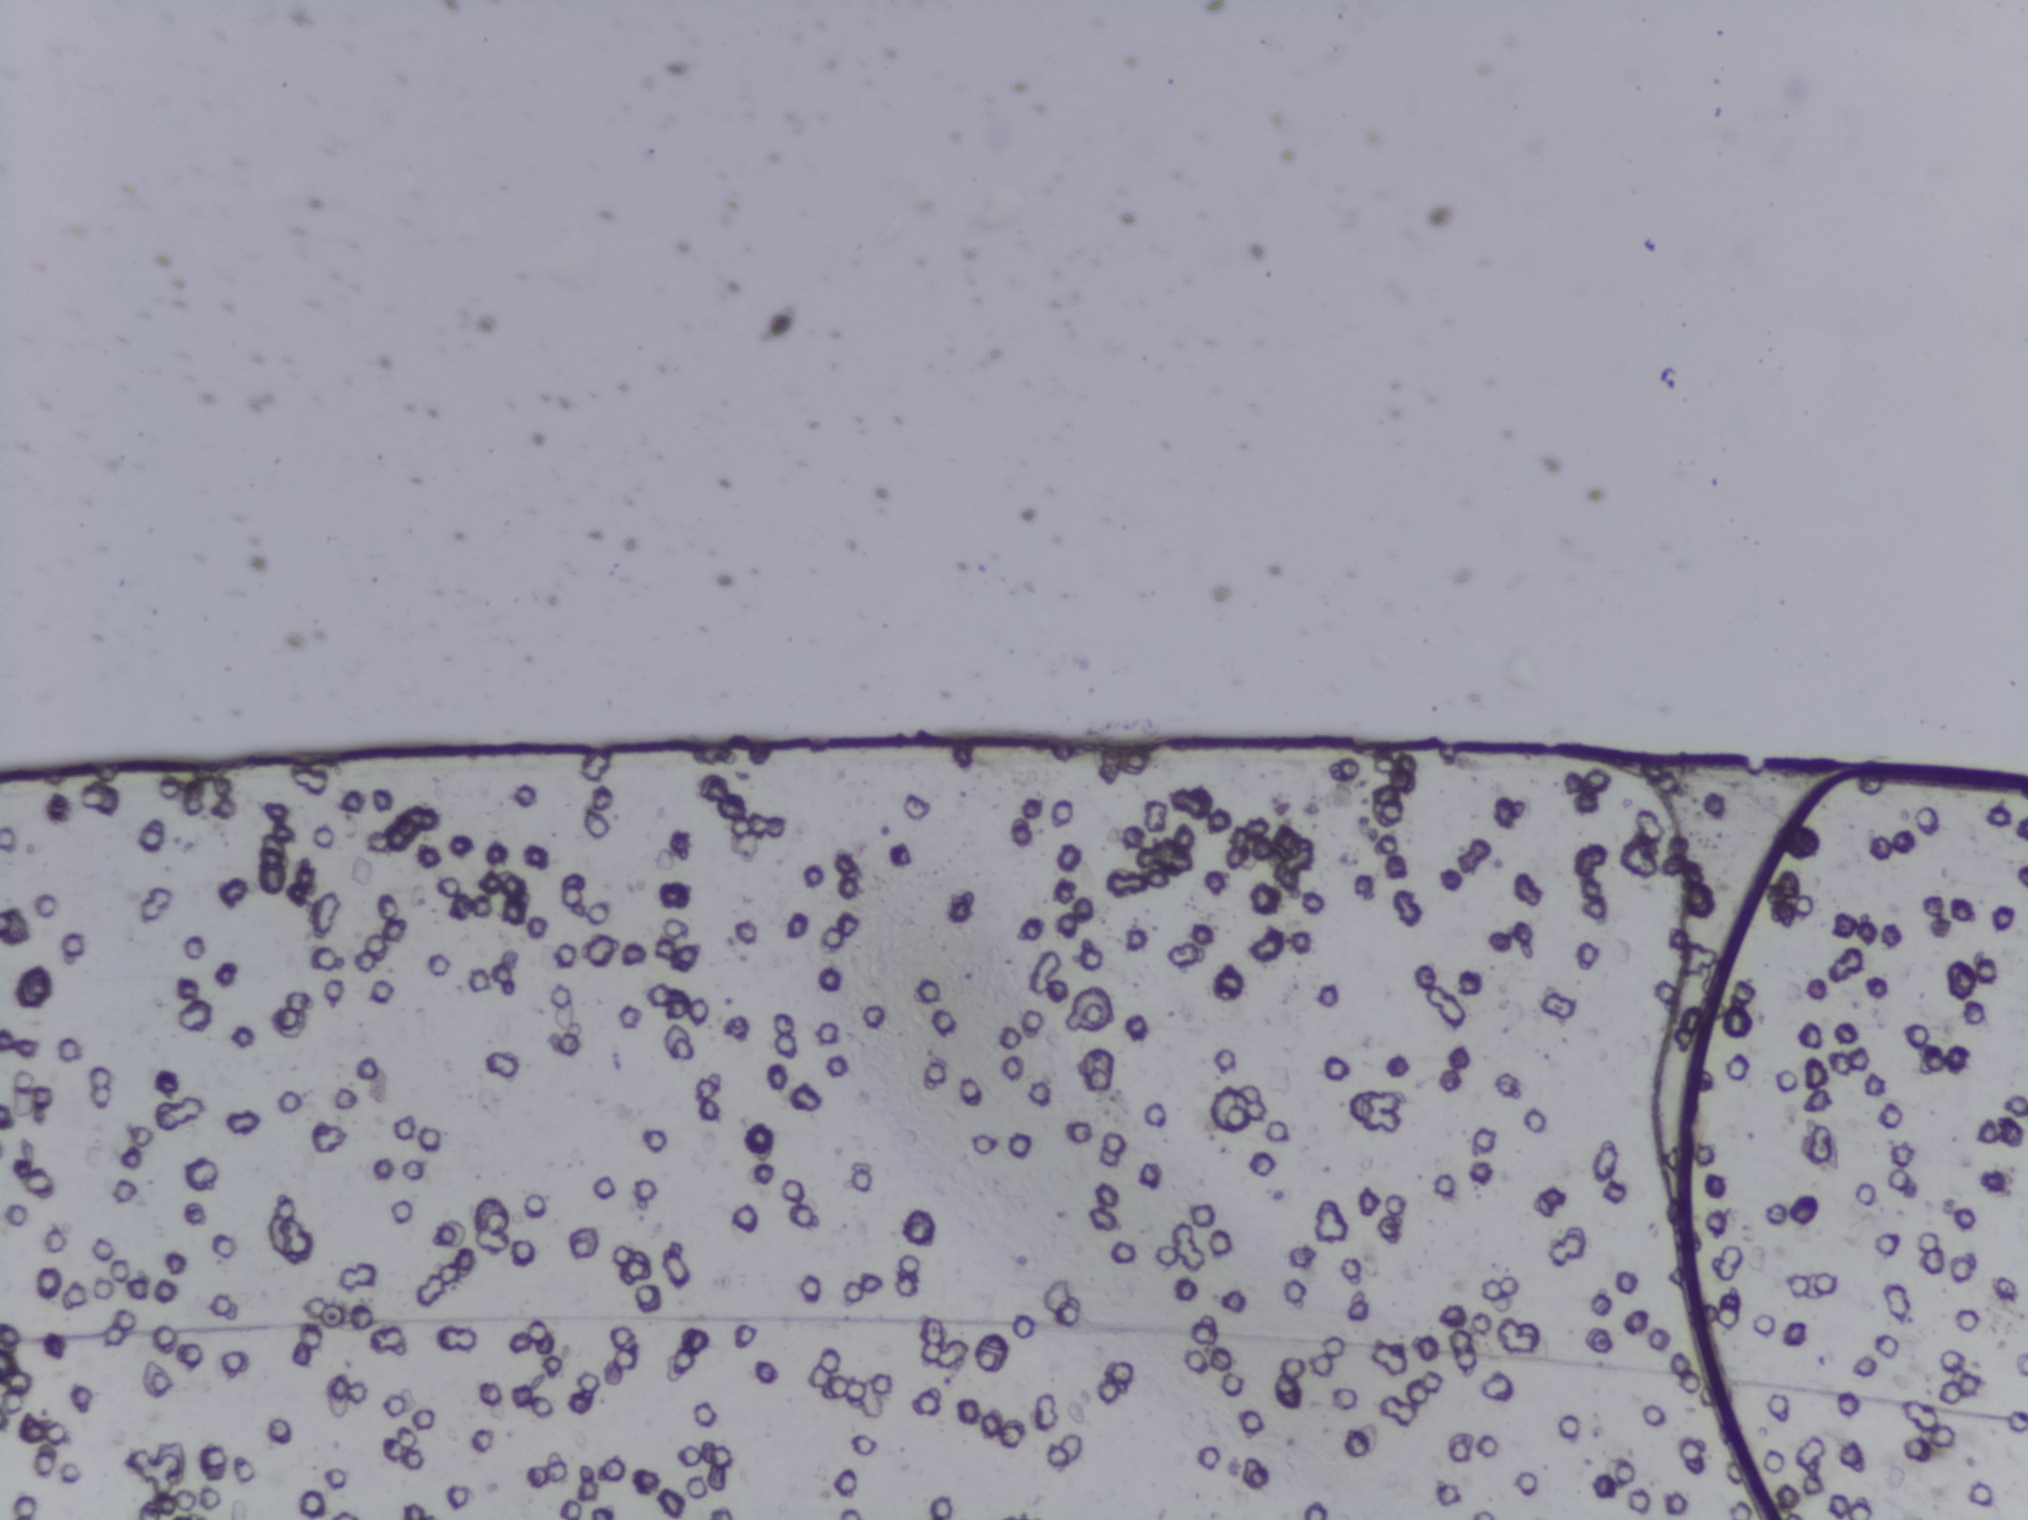
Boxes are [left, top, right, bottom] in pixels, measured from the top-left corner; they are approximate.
No area of this image was outlined as a Schistosoma egg.
One field of view of a urine filter membrane, 4× objective, 2028 × 1520 pixels.